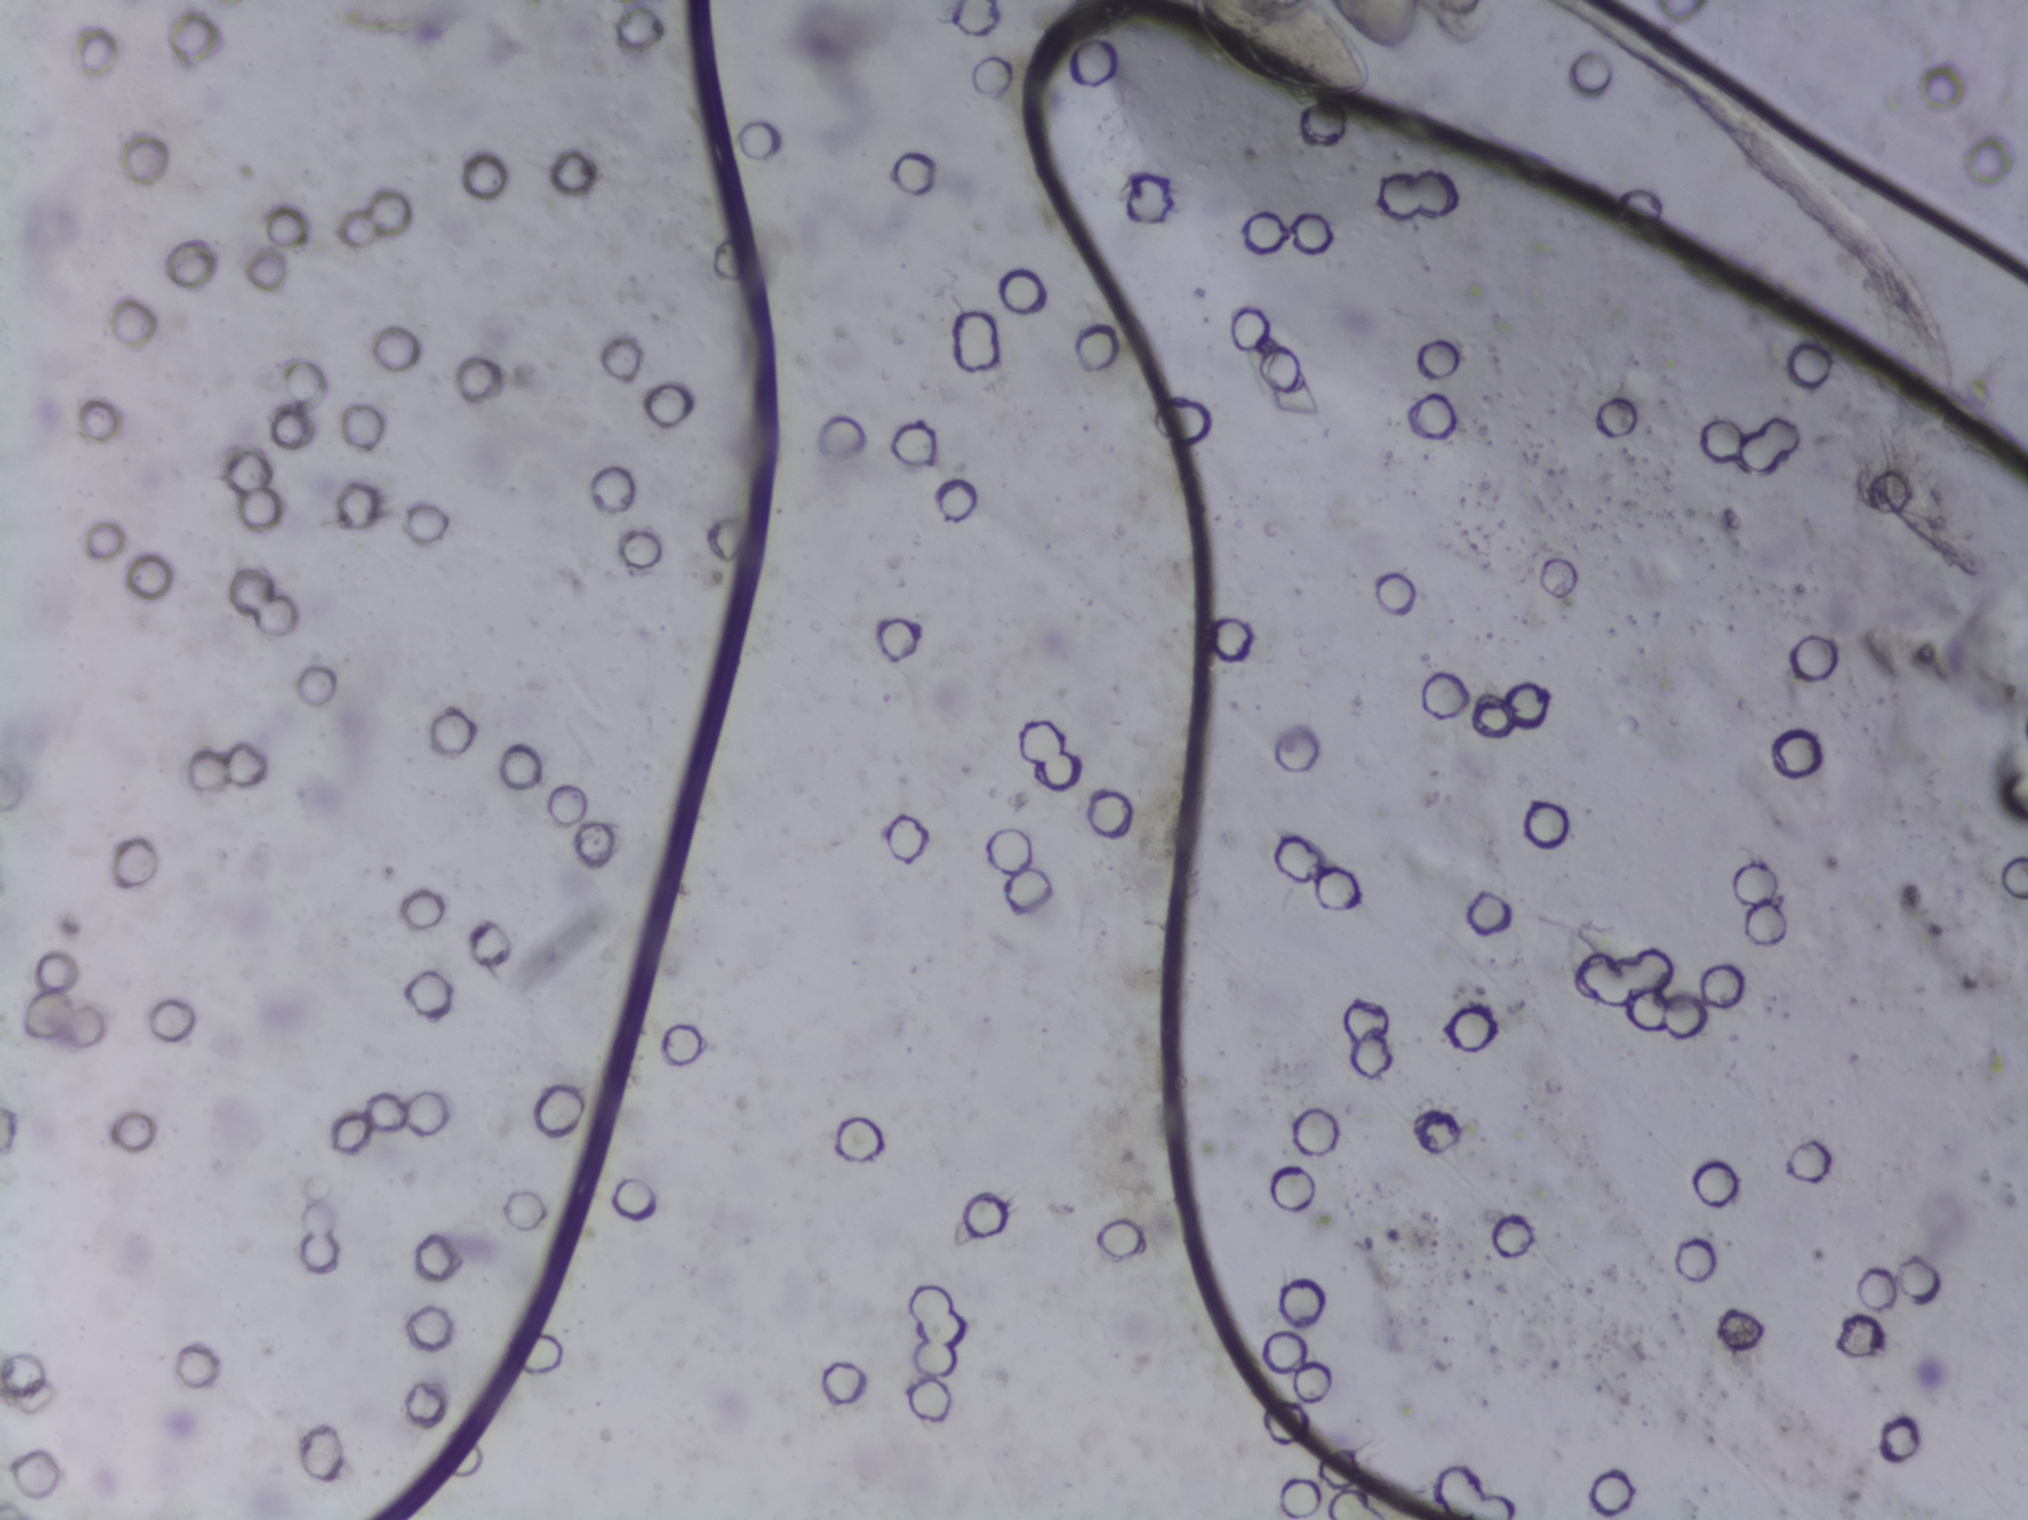
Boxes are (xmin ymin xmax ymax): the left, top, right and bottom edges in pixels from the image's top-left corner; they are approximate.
Outlined Schistosoma egg areas:
1. (xmin=1180 ymin=0 xmax=1422 ymax=104) (reaching the top edge of the frame)
An outlined area can hold more than one egg.
Microscope photograph (4× objective) of a membrane that a urine sample was filtered through.